Photomicrograph of a urine filtration membrane, 4× objective.
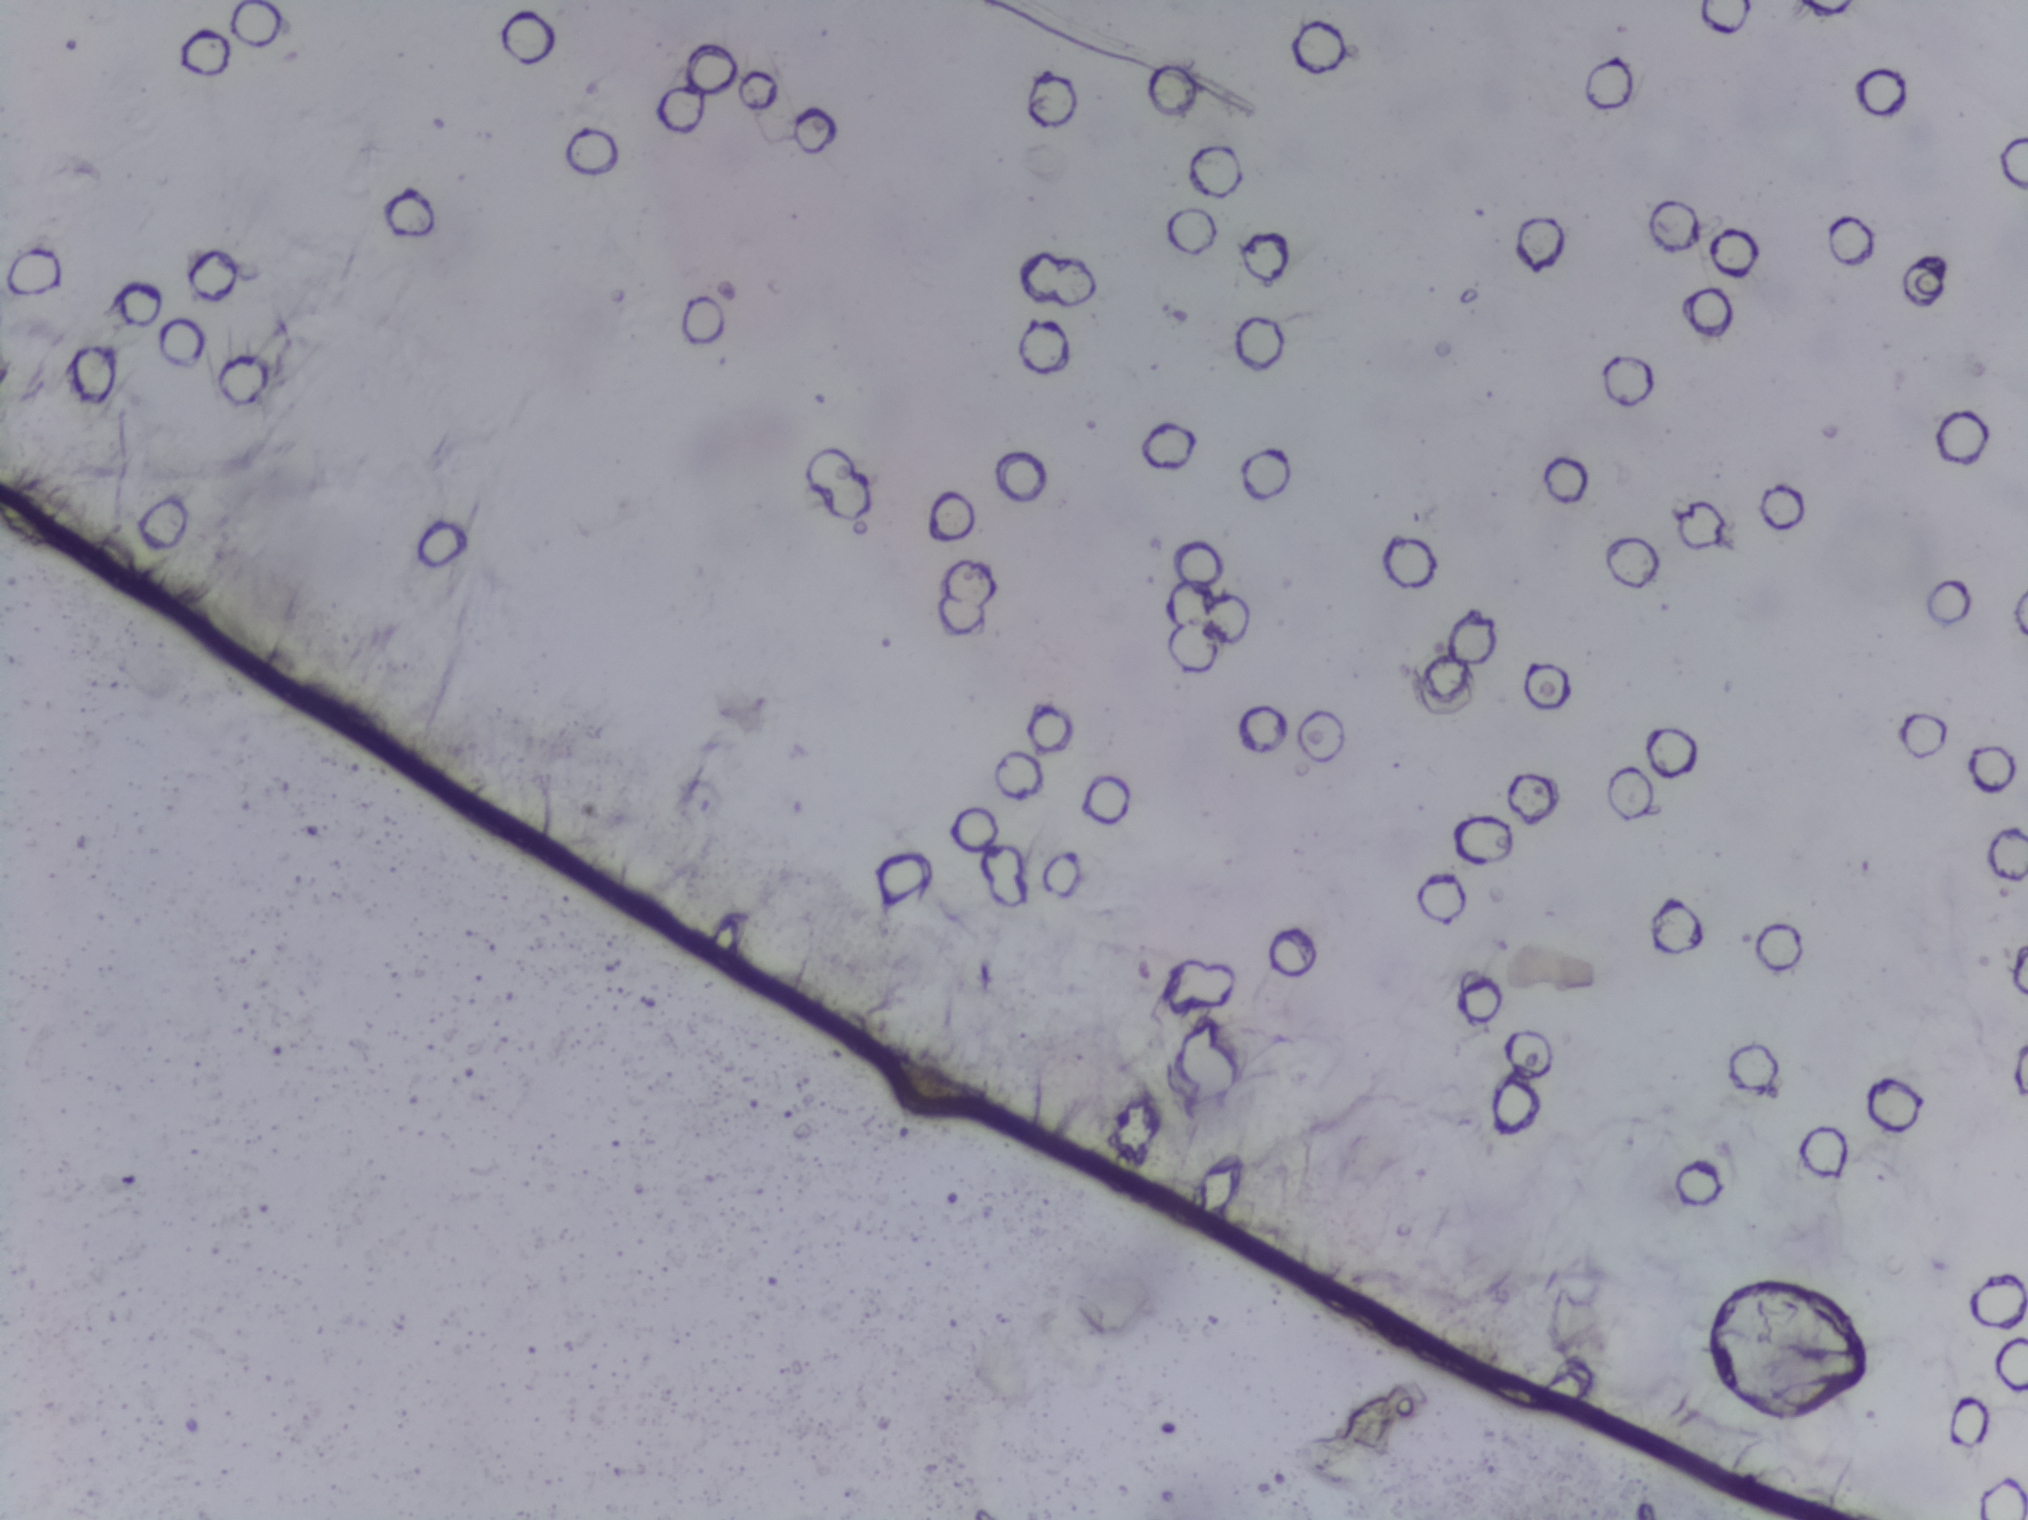
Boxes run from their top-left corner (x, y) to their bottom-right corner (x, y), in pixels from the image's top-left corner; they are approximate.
No Schistosoma egg is outlined in this image's expert annotation.